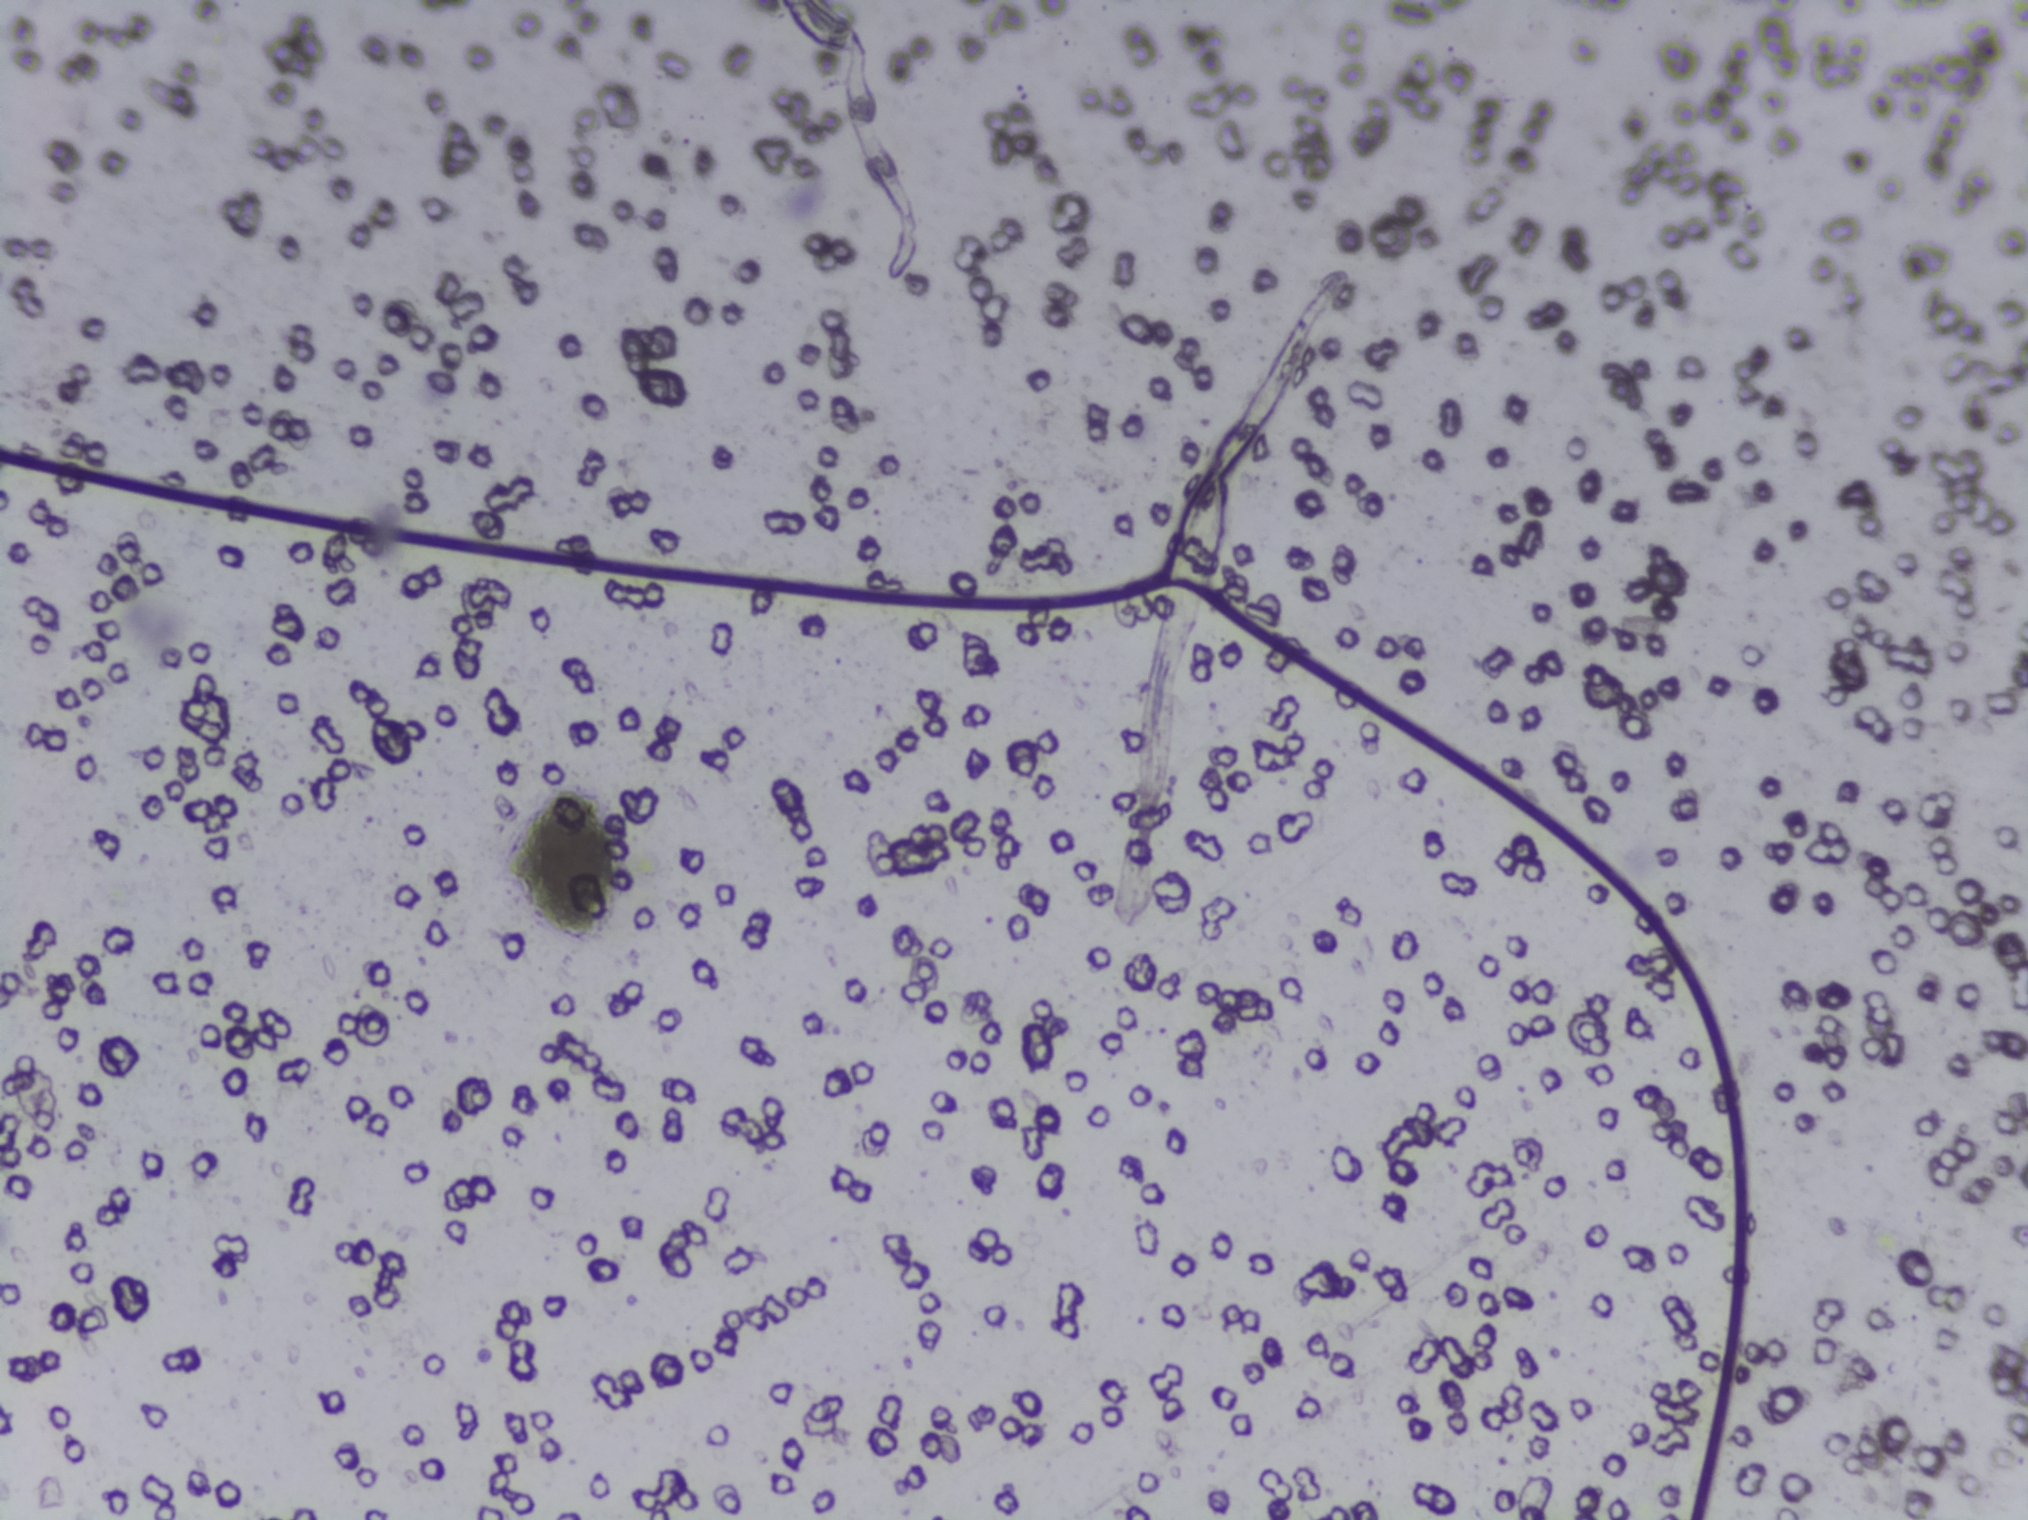
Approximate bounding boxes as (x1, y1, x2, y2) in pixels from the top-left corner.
No area of this image was outlined as a Schistosoma egg.
One field of view of a urine filter membrane, 4× objective, 2028 × 1520 pixels.